Urine filtration membrane under a 4× objective, photographed by an automated digital microscope. The image covers about 1.5 × 1.1 mm of the membrane.
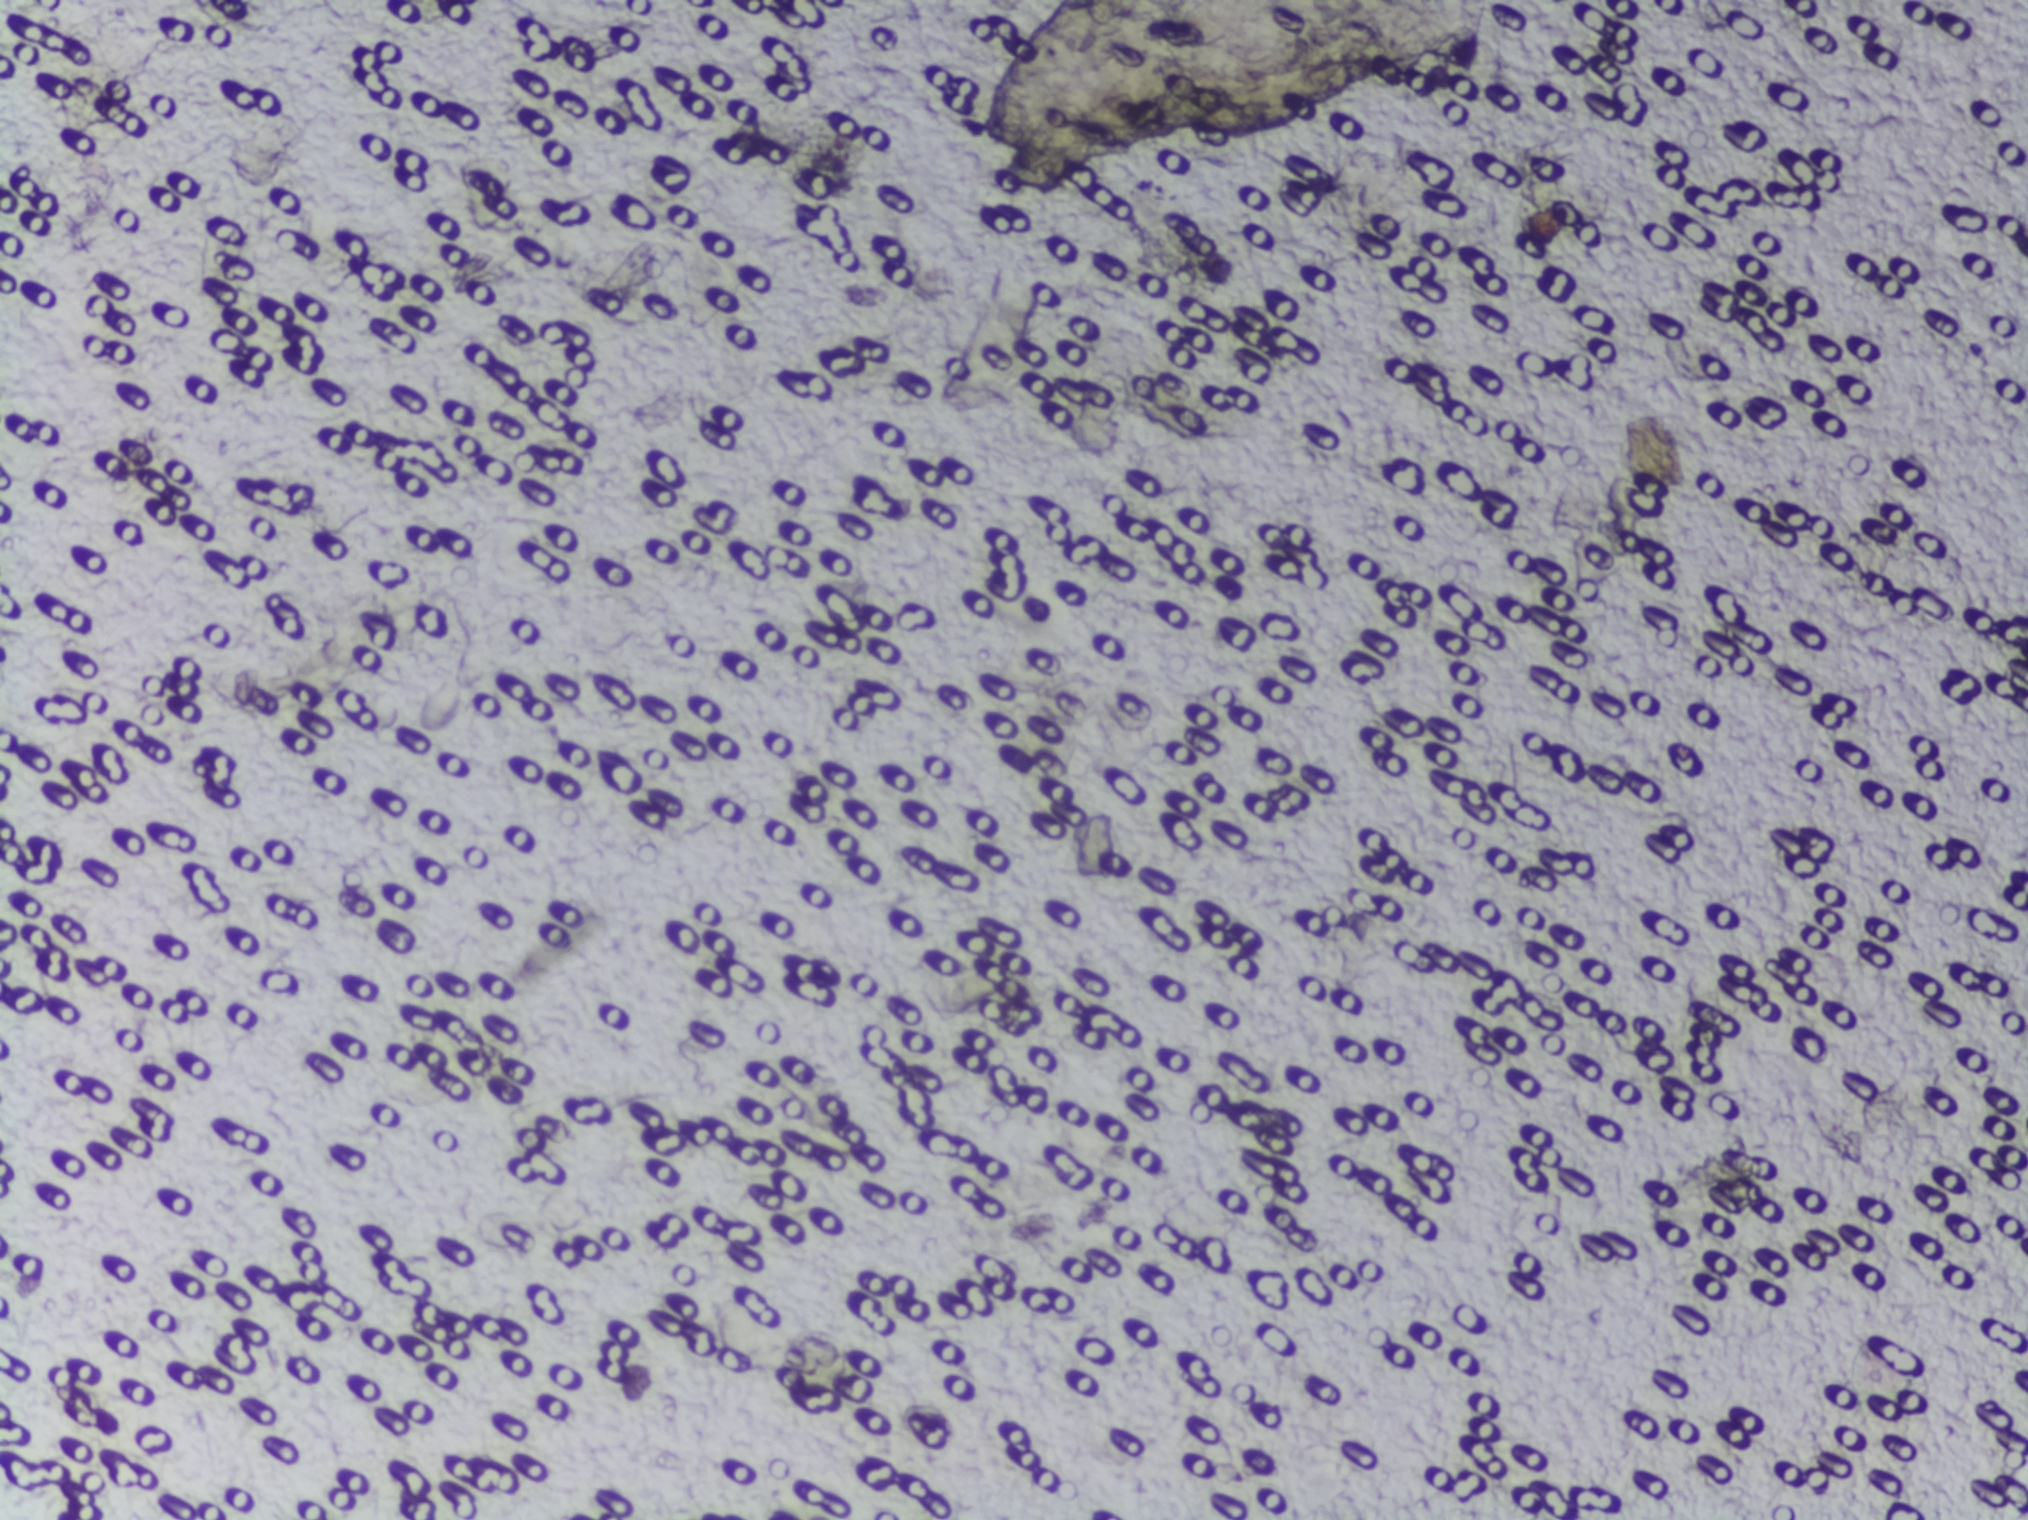
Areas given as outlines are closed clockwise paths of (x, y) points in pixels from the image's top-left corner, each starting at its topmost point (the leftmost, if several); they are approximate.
Schistosoma eggs: none outlined.